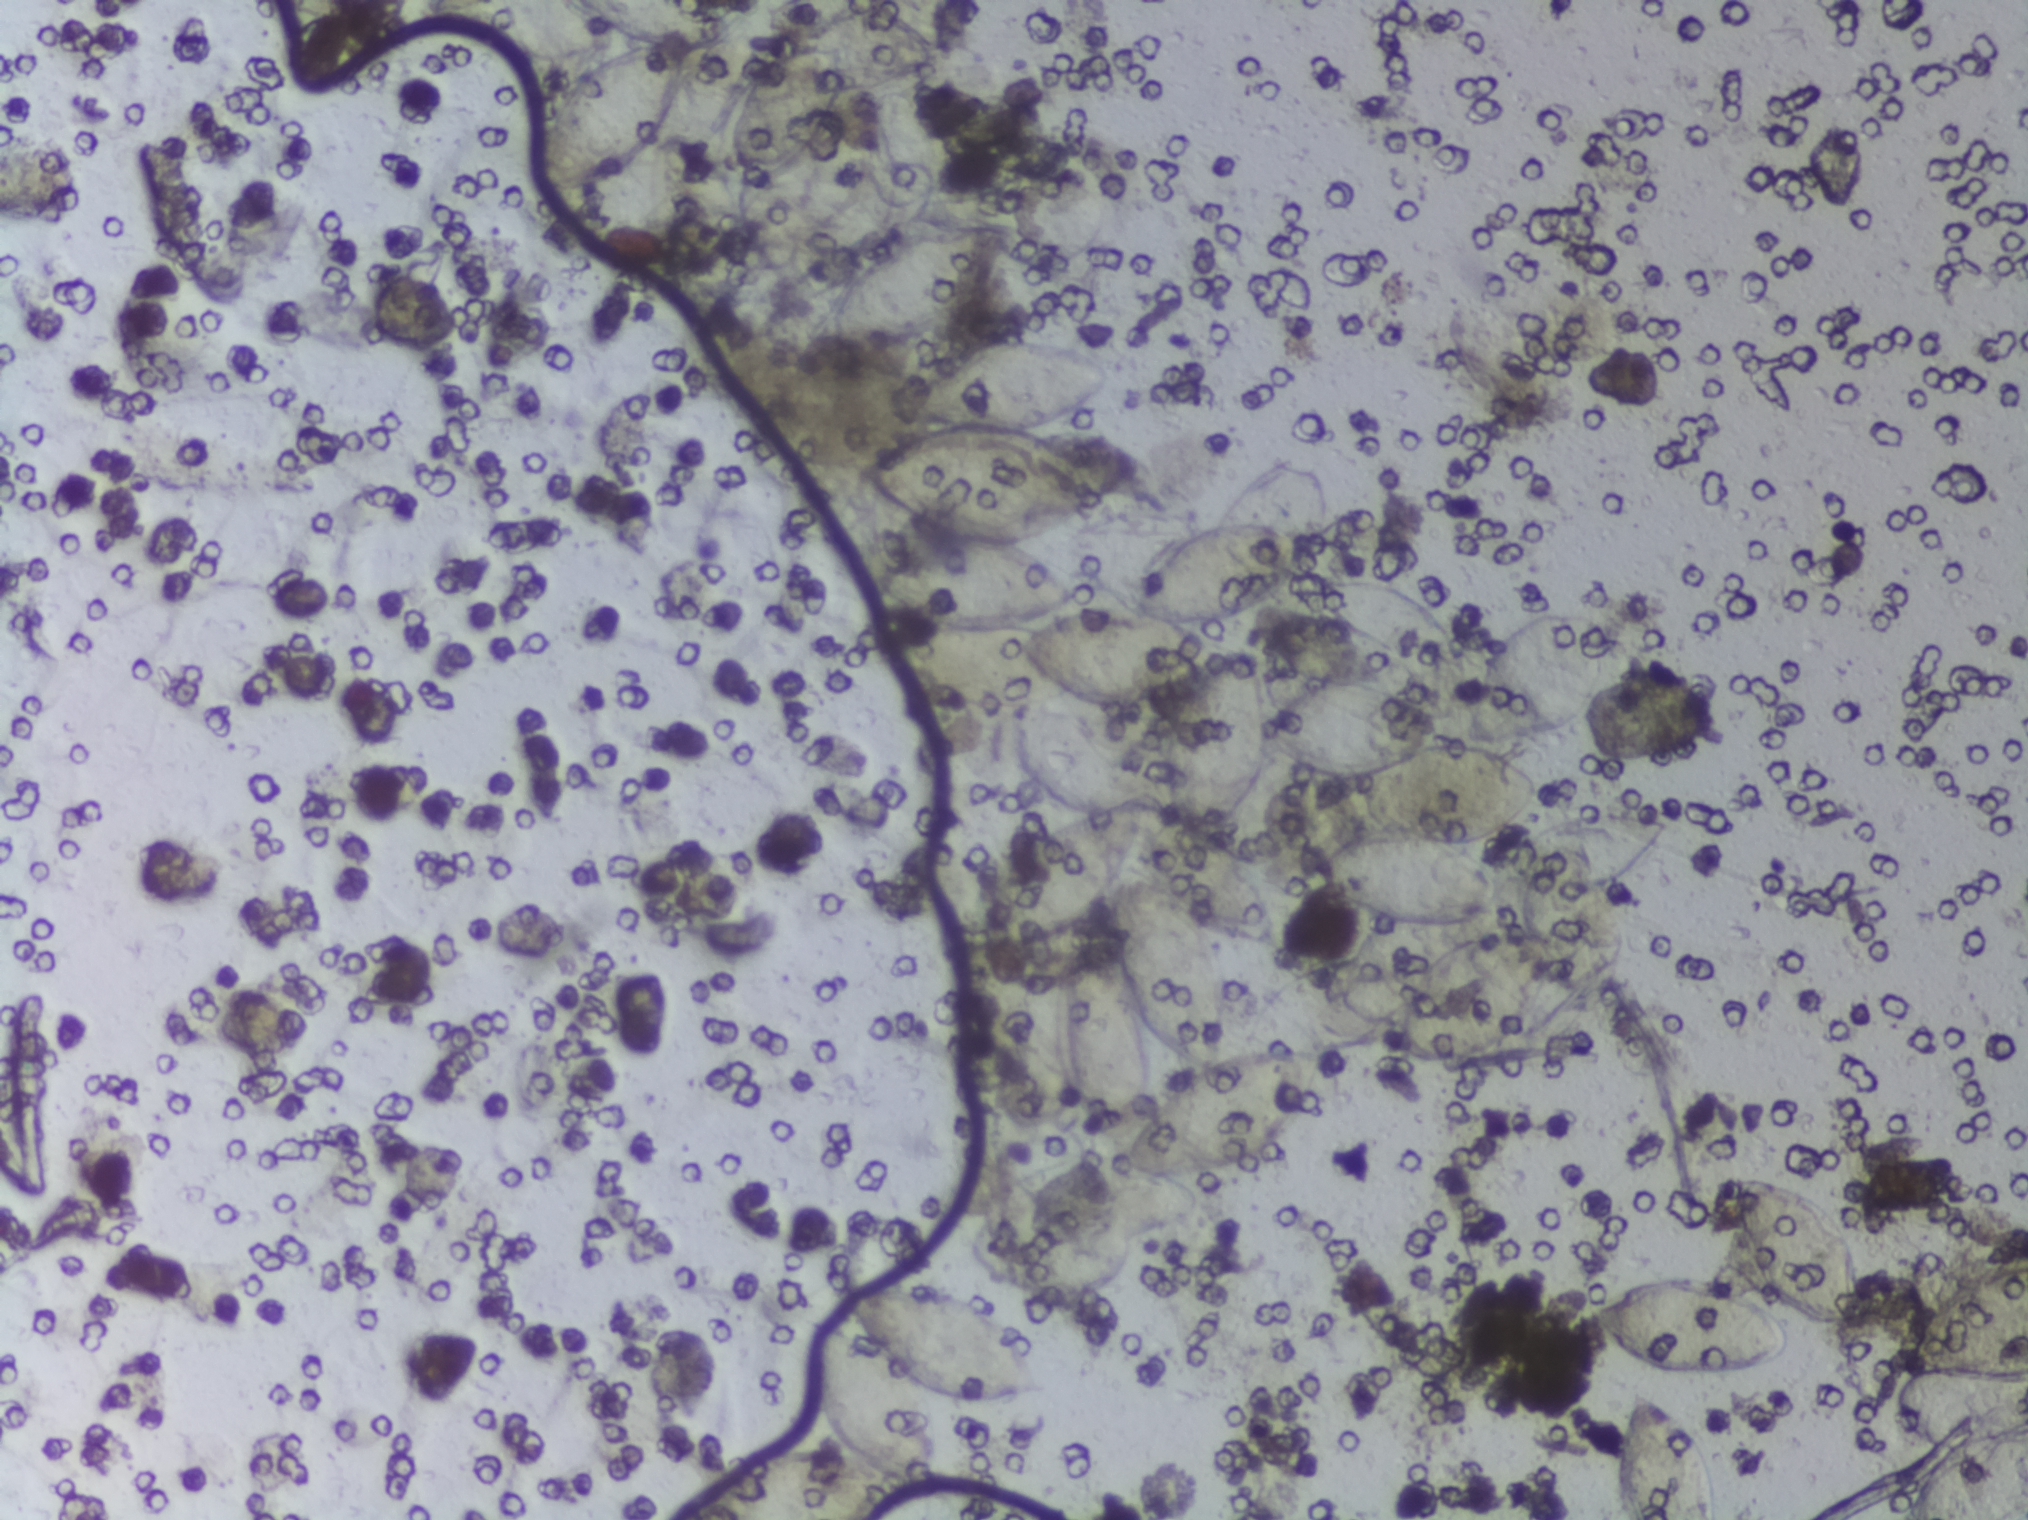
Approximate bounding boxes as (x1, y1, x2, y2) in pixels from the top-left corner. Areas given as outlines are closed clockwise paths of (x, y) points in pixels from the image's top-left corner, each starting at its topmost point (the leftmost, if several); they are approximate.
Findings: seven areas outlined as Schistosoma eggs. Locations, left to right: outline (415, 0), (712, 0), (729, 15), (753, 1), (787, 0), (793, 27), (825, 9), (884, 5), (937, 46), (935, 67), (882, 87), (907, 150), (907, 207), (891, 246), (961, 227), (1004, 224), (1018, 233), (1015, 251), (975, 299), (880, 345), (814, 340), (811, 325), (825, 306), (802, 297), (782, 273), (761, 277), (746, 255), (714, 331), (685, 325), (669, 309), (655, 262), (656, 144), (598, 179), (545, 191), (534, 177), (535, 151), (548, 114), (578, 66), (506, 57), (436, 20) (a cluster of eggs; reaching the top edge of the frame); box (676, 1281, 1051, 1519) (reaching the bottom edge of the frame); outline (1009, 335), (1088, 351), (1114, 369), (1099, 395), (1046, 433), (1109, 460), (1120, 472), (1114, 507), (1046, 547), (1085, 577), (1088, 599), (1121, 598), (1128, 581), (1163, 547), (1212, 528), (1276, 460), (1313, 459), (1335, 480), (1336, 509), (1324, 528), (1304, 537), (1304, 571), (1277, 597), (1303, 603), (1306, 590), (1322, 576), (1367, 570), (1399, 581), (1460, 624), (1471, 658), (1463, 690), (1435, 700), (1444, 726), (1441, 742), (1512, 760), (1539, 783), (1522, 819), (1473, 853), (1492, 869), (1503, 852), (1551, 818), (1600, 808), (1667, 819), (1670, 828), (1635, 874), (1611, 890), (1627, 940), (1626, 975), (1612, 1002), (1570, 1008), (1545, 992), (1529, 1027), (1510, 1046), (1471, 1063), (1409, 1066), (1393, 1059), (1388, 1036), (1325, 1055), (1295, 1137), (1268, 1159), (1203, 1176), (1209, 1208), (1195, 1224), (1070, 1267), (990, 1277), (974, 1265), (969, 1237), (1001, 1175), (1015, 1166), (1018, 1173), (1039, 1162), (1120, 1147), (1093, 1133), (1056, 1076), (1063, 960), (1074, 945), (1111, 946), (1110, 922), (1106, 915), (1068, 934), (1022, 943), (963, 938), (962, 916), (976, 889), (1031, 824), (1056, 812), (1011, 768), (1004, 740), (1009, 709), (940, 700), (907, 682), (888, 659), (884, 631), (912, 622), (881, 599), (863, 574), (863, 559), (878, 547), (928, 534), (871, 499), (860, 485), (859, 468), (913, 426), (891, 410), (911, 380), (975, 343) (a cluster of eggs; with gaps inside, about 6.9% of the space inside its outline); box (1466, 605, 1616, 747); box (1580, 1169, 1870, 1381); box (1610, 1384, 1716, 1519) (reaching the bottom edge of the frame); box (1888, 1260, 2027, 1519) (reaching the right and bottom edges of the frame). Eggs that touch can end up inside the same outlined area.
One field of view of a urine filter membrane, 4× objective, 2028 × 1520 pixels. The field of view is about 1.5 mm × 1.1 mm.